One field of view of a urine filter membrane, 4× objective, 2028 × 1520 pixels.
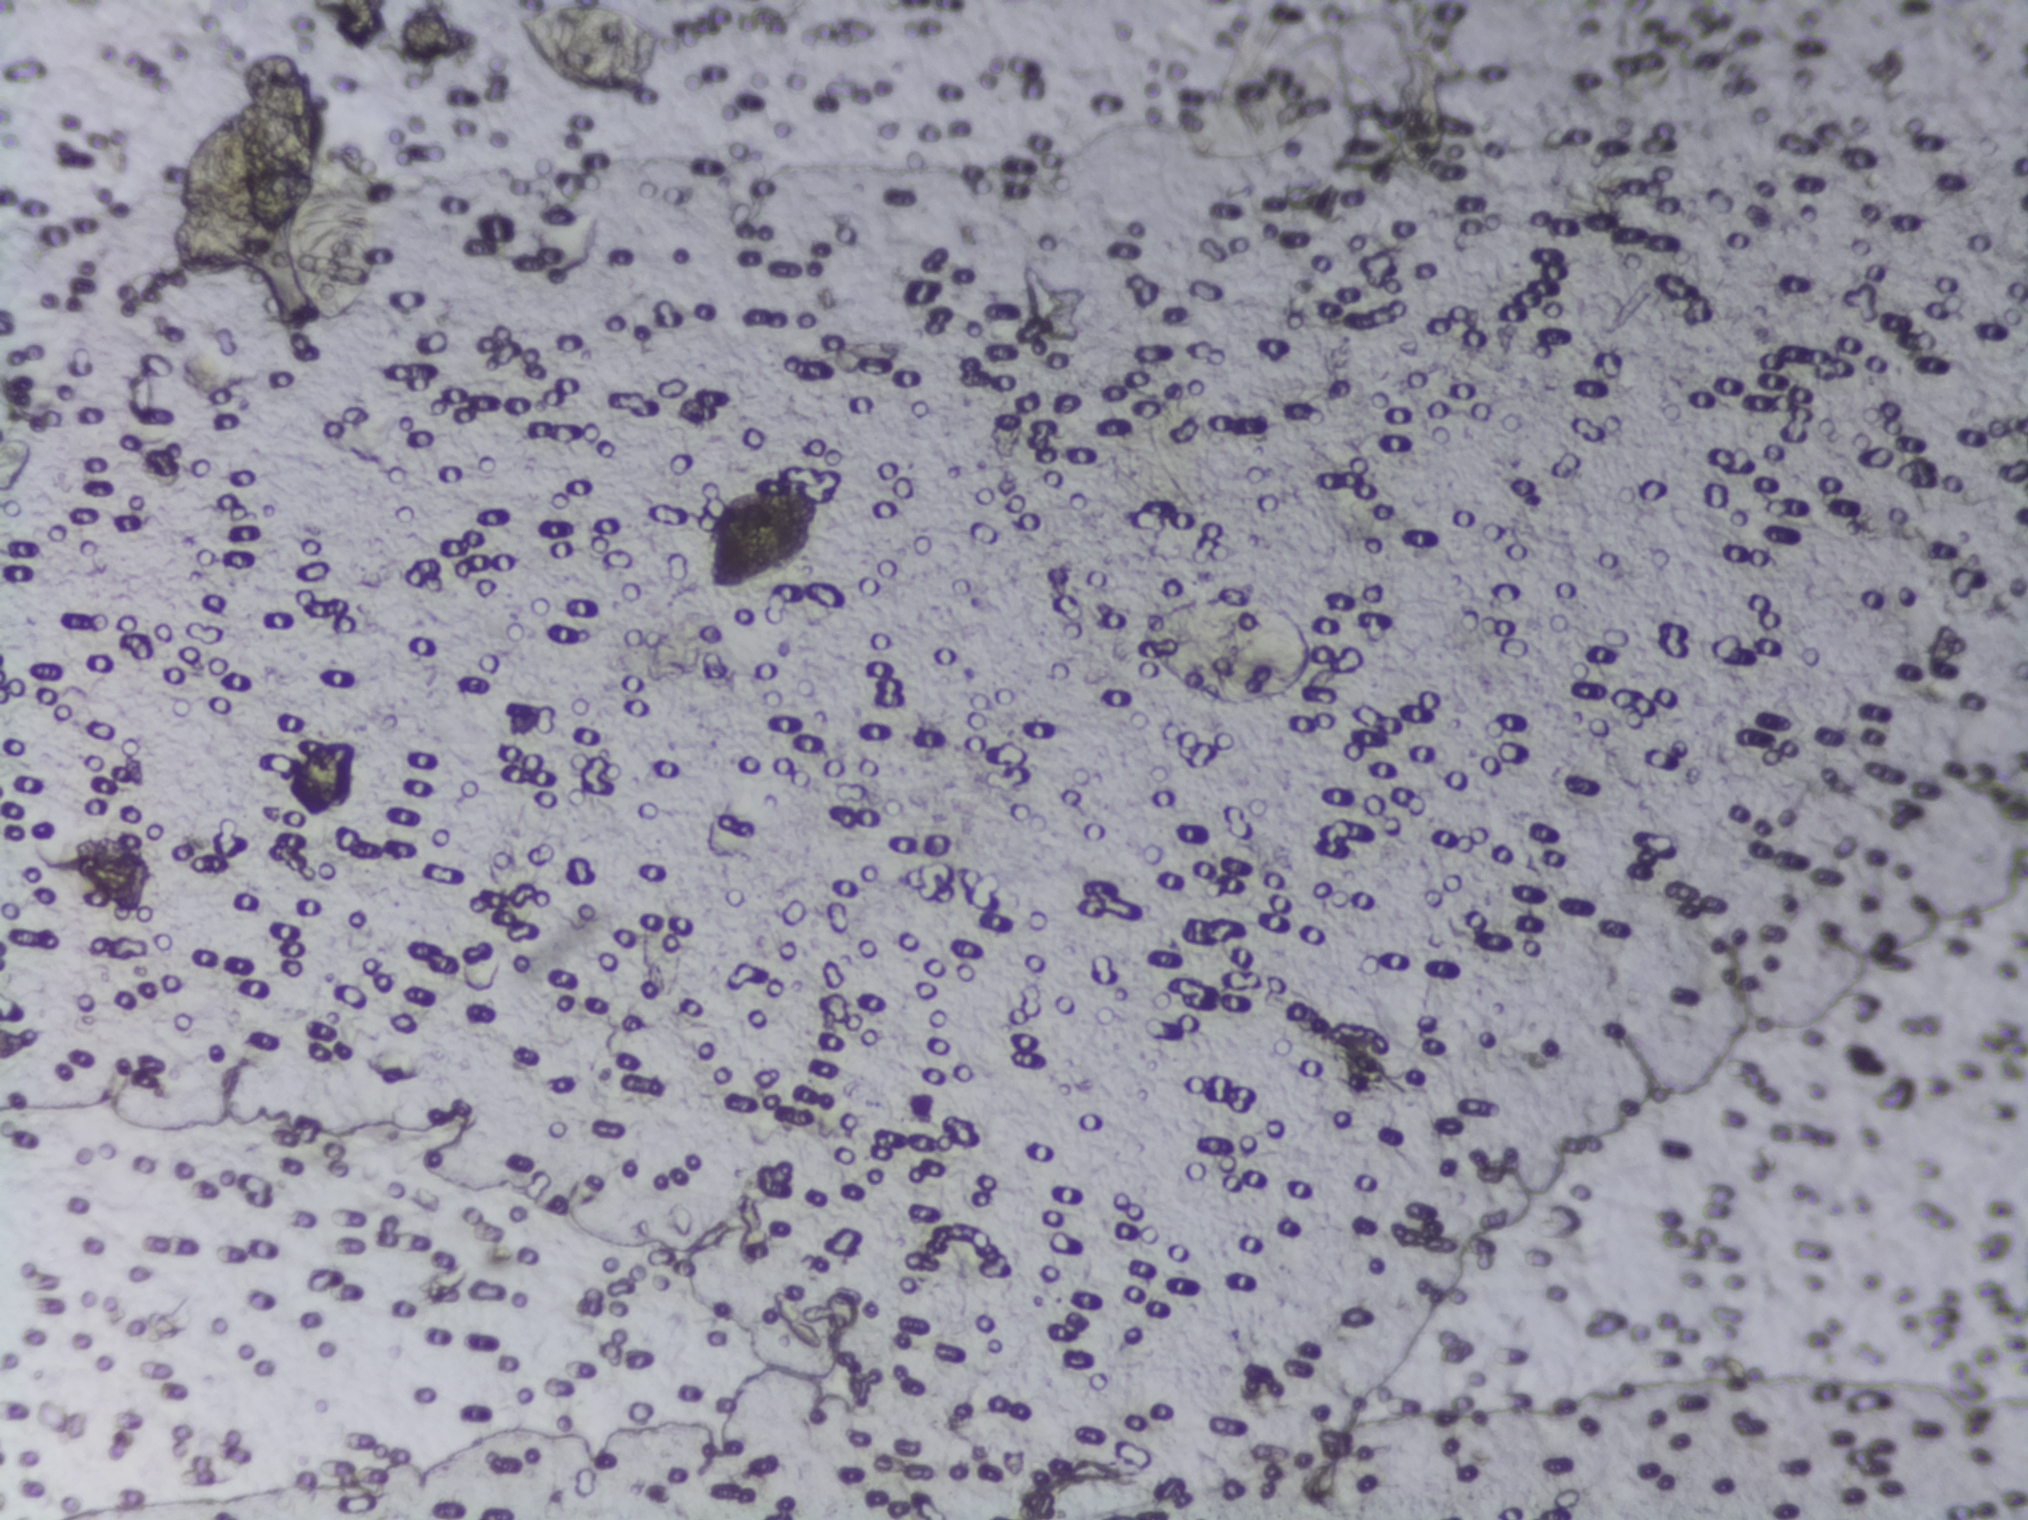
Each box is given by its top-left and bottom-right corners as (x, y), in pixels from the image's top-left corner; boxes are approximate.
Outlined Schistosoma egg areas, left to right:
1. top-left (284, 157), bottom-right (380, 322)
2. top-left (511, 0), bottom-right (669, 96) (reaching the top edge of the frame)
3. top-left (1130, 591), bottom-right (1318, 708)
The marked pixels themselves, not the boxes around them, cover about 1.3% of the image. Eggs that touch can end up inside the same outlined area. Any one outlined egg may, rarely, be S. mansoni rather than S. haematobium.